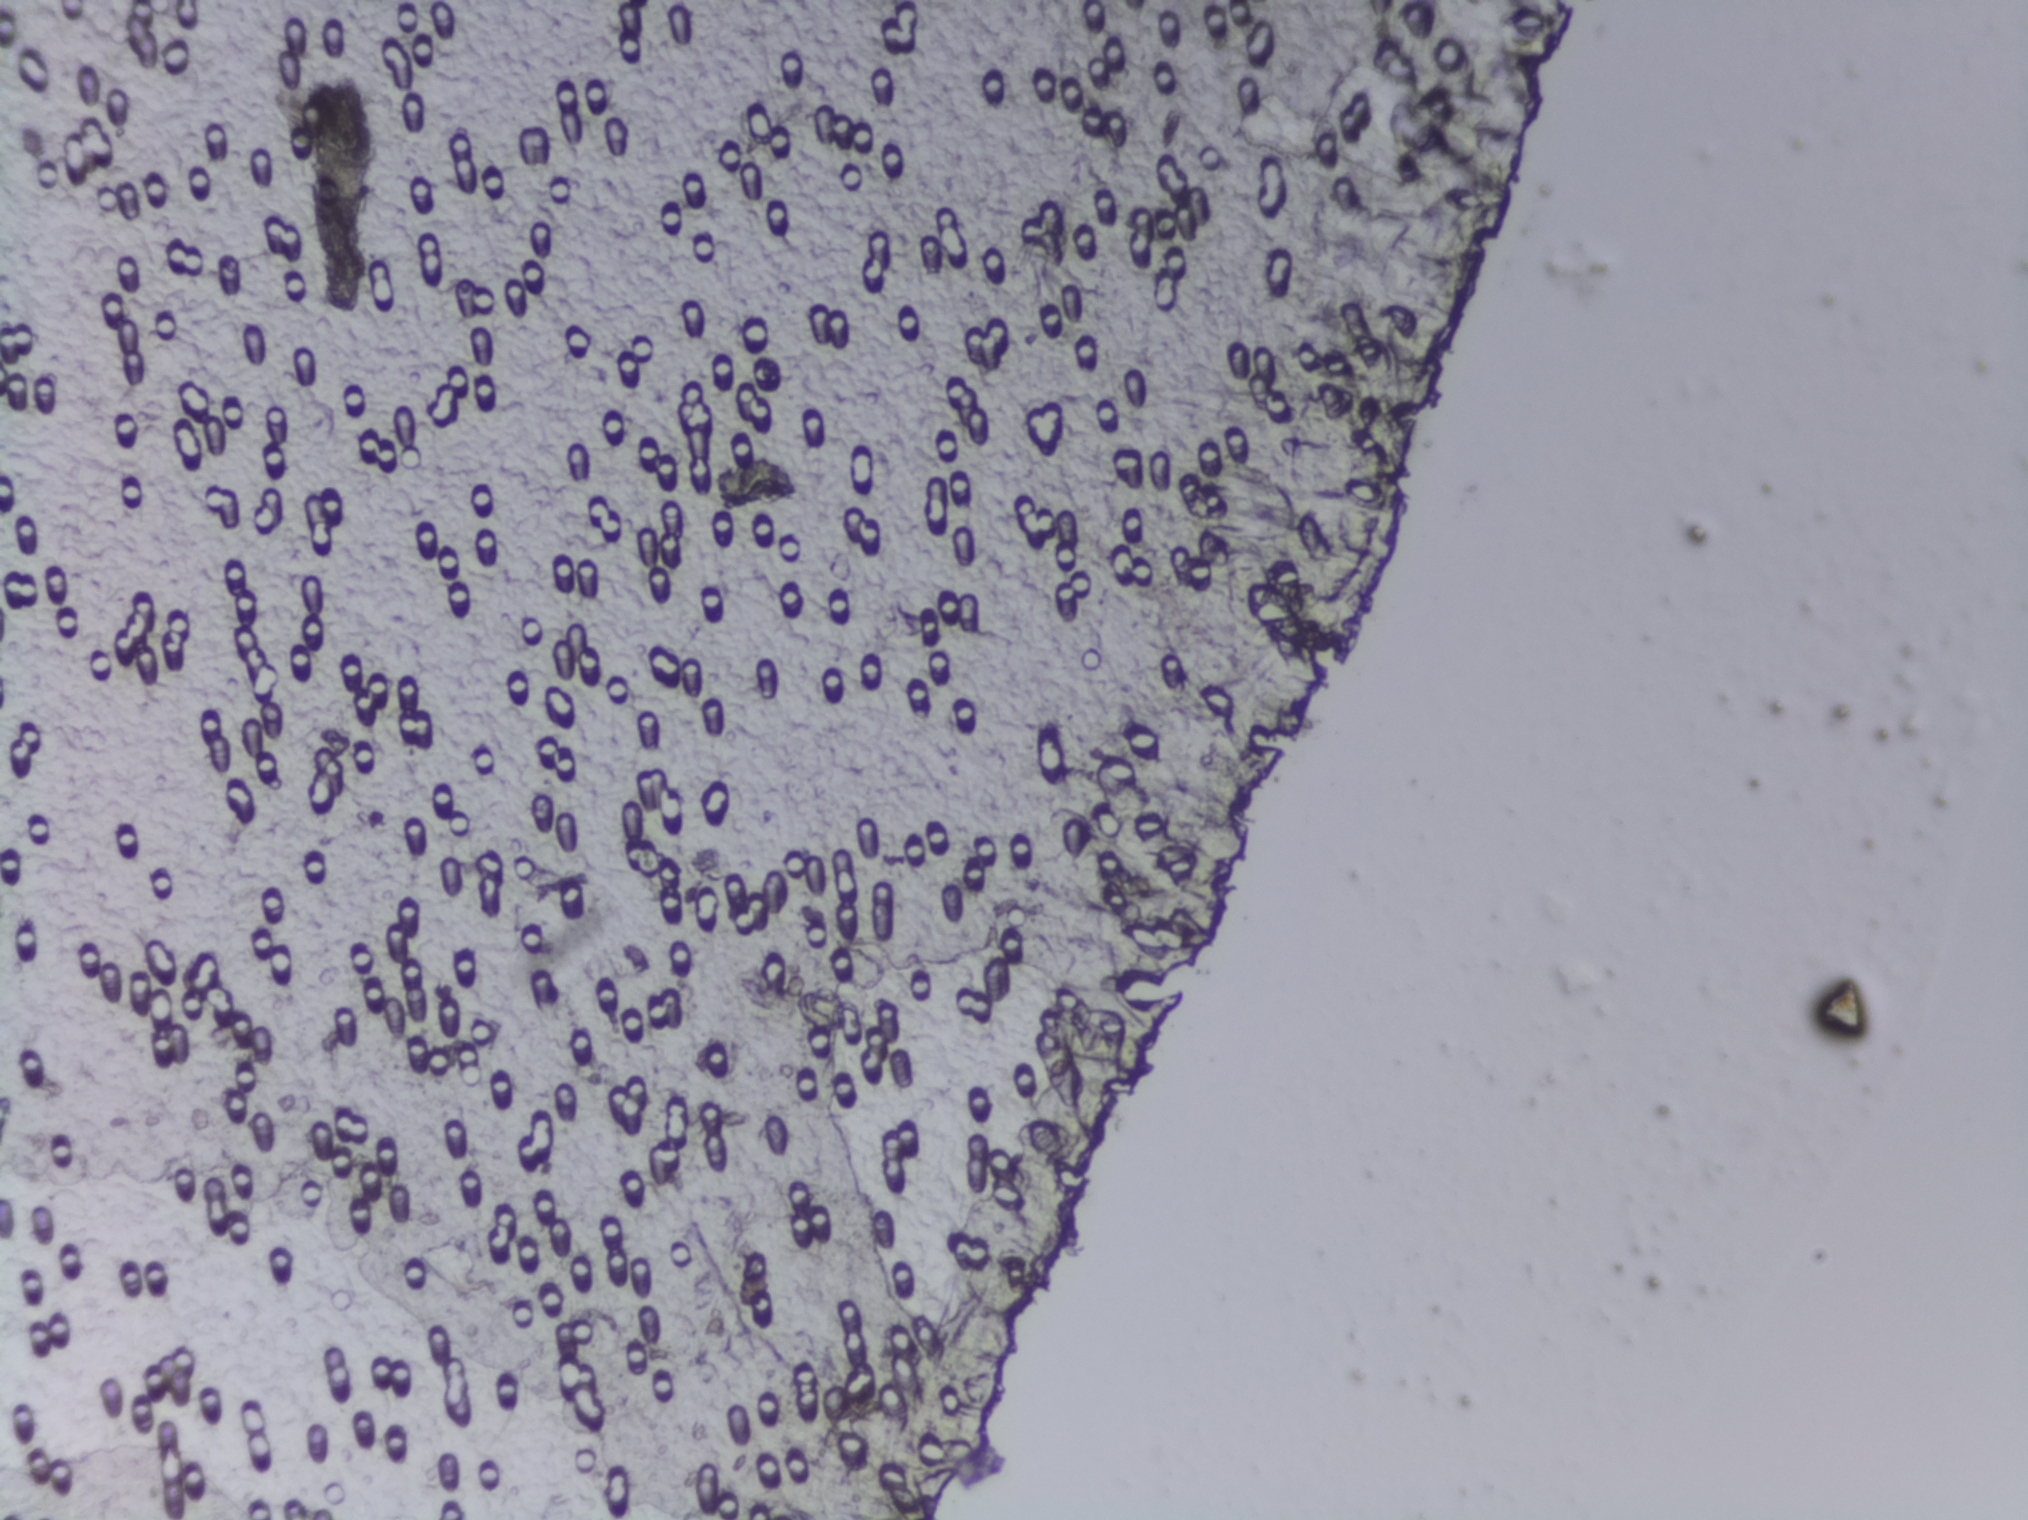
Photograph from an automated digital microscope: urine filter membrane, 4× objective.
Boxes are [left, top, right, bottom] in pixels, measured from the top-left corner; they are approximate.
The expert annotation marks no Schistosoma egg in this field of view.